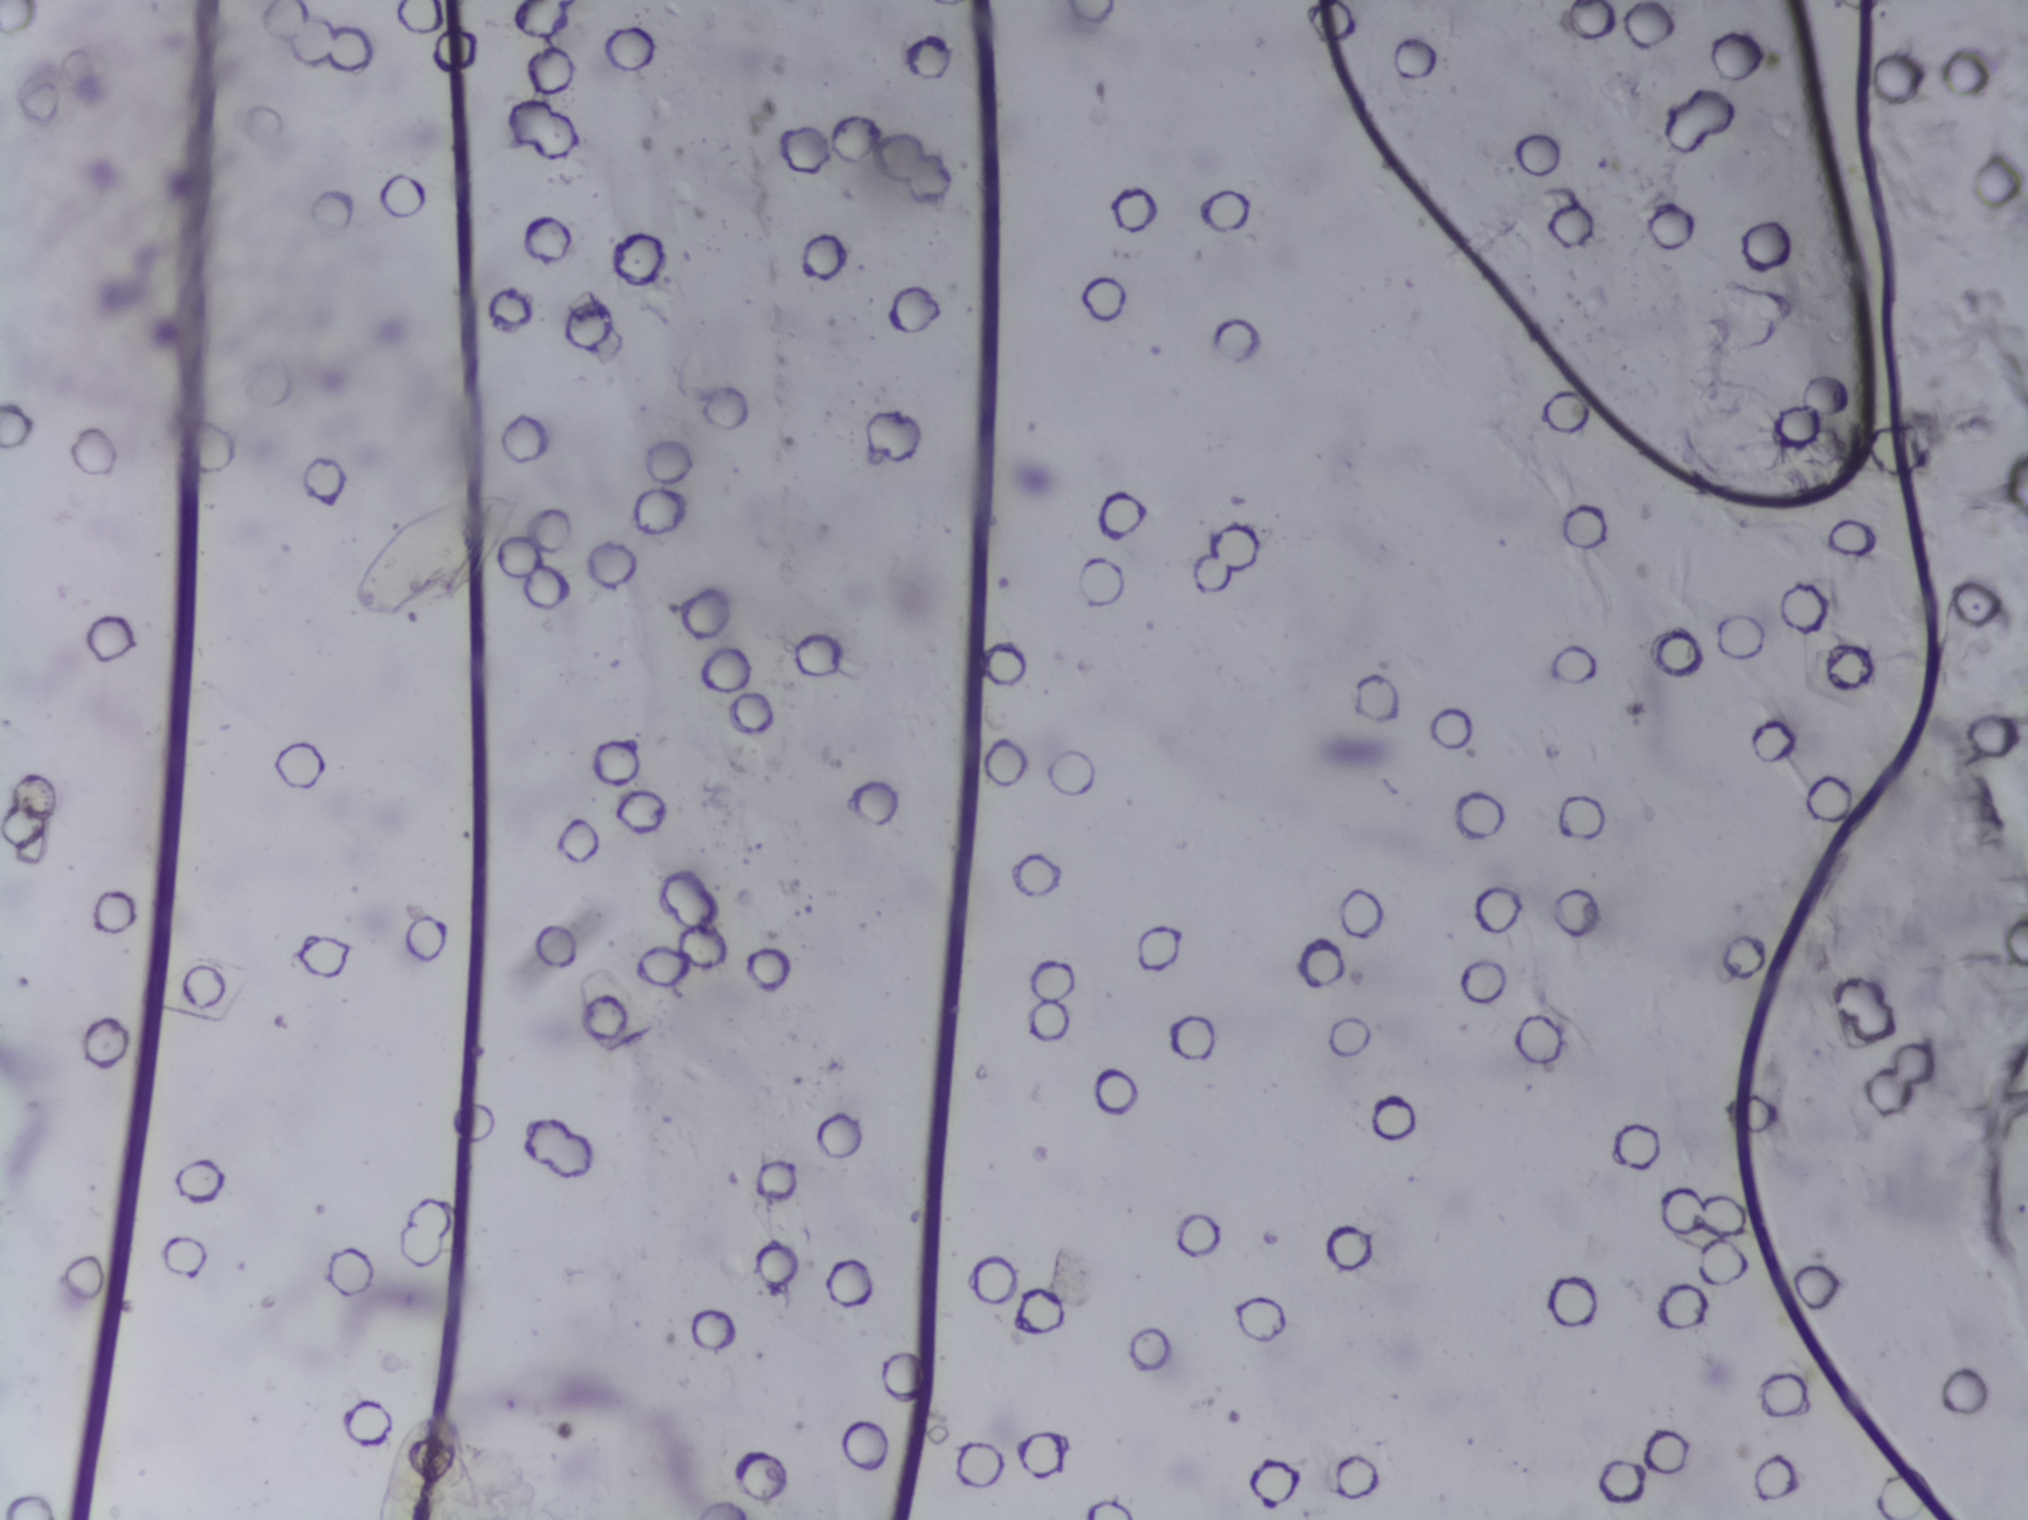
Urine filter membrane photographed through a 4× microscope objective. The image covers about 1.5 × 1.1 mm of the membrane.
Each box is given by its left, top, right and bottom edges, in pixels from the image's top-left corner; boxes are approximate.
Schistosoma eggs are outlined in one area of this image: (left=354, top=492, right=519, bottom=617). About 0.4% of the image's pixels are marked (the marked pixels themselves, not the box around them). Eggs that touch can end up inside the same outlined area.